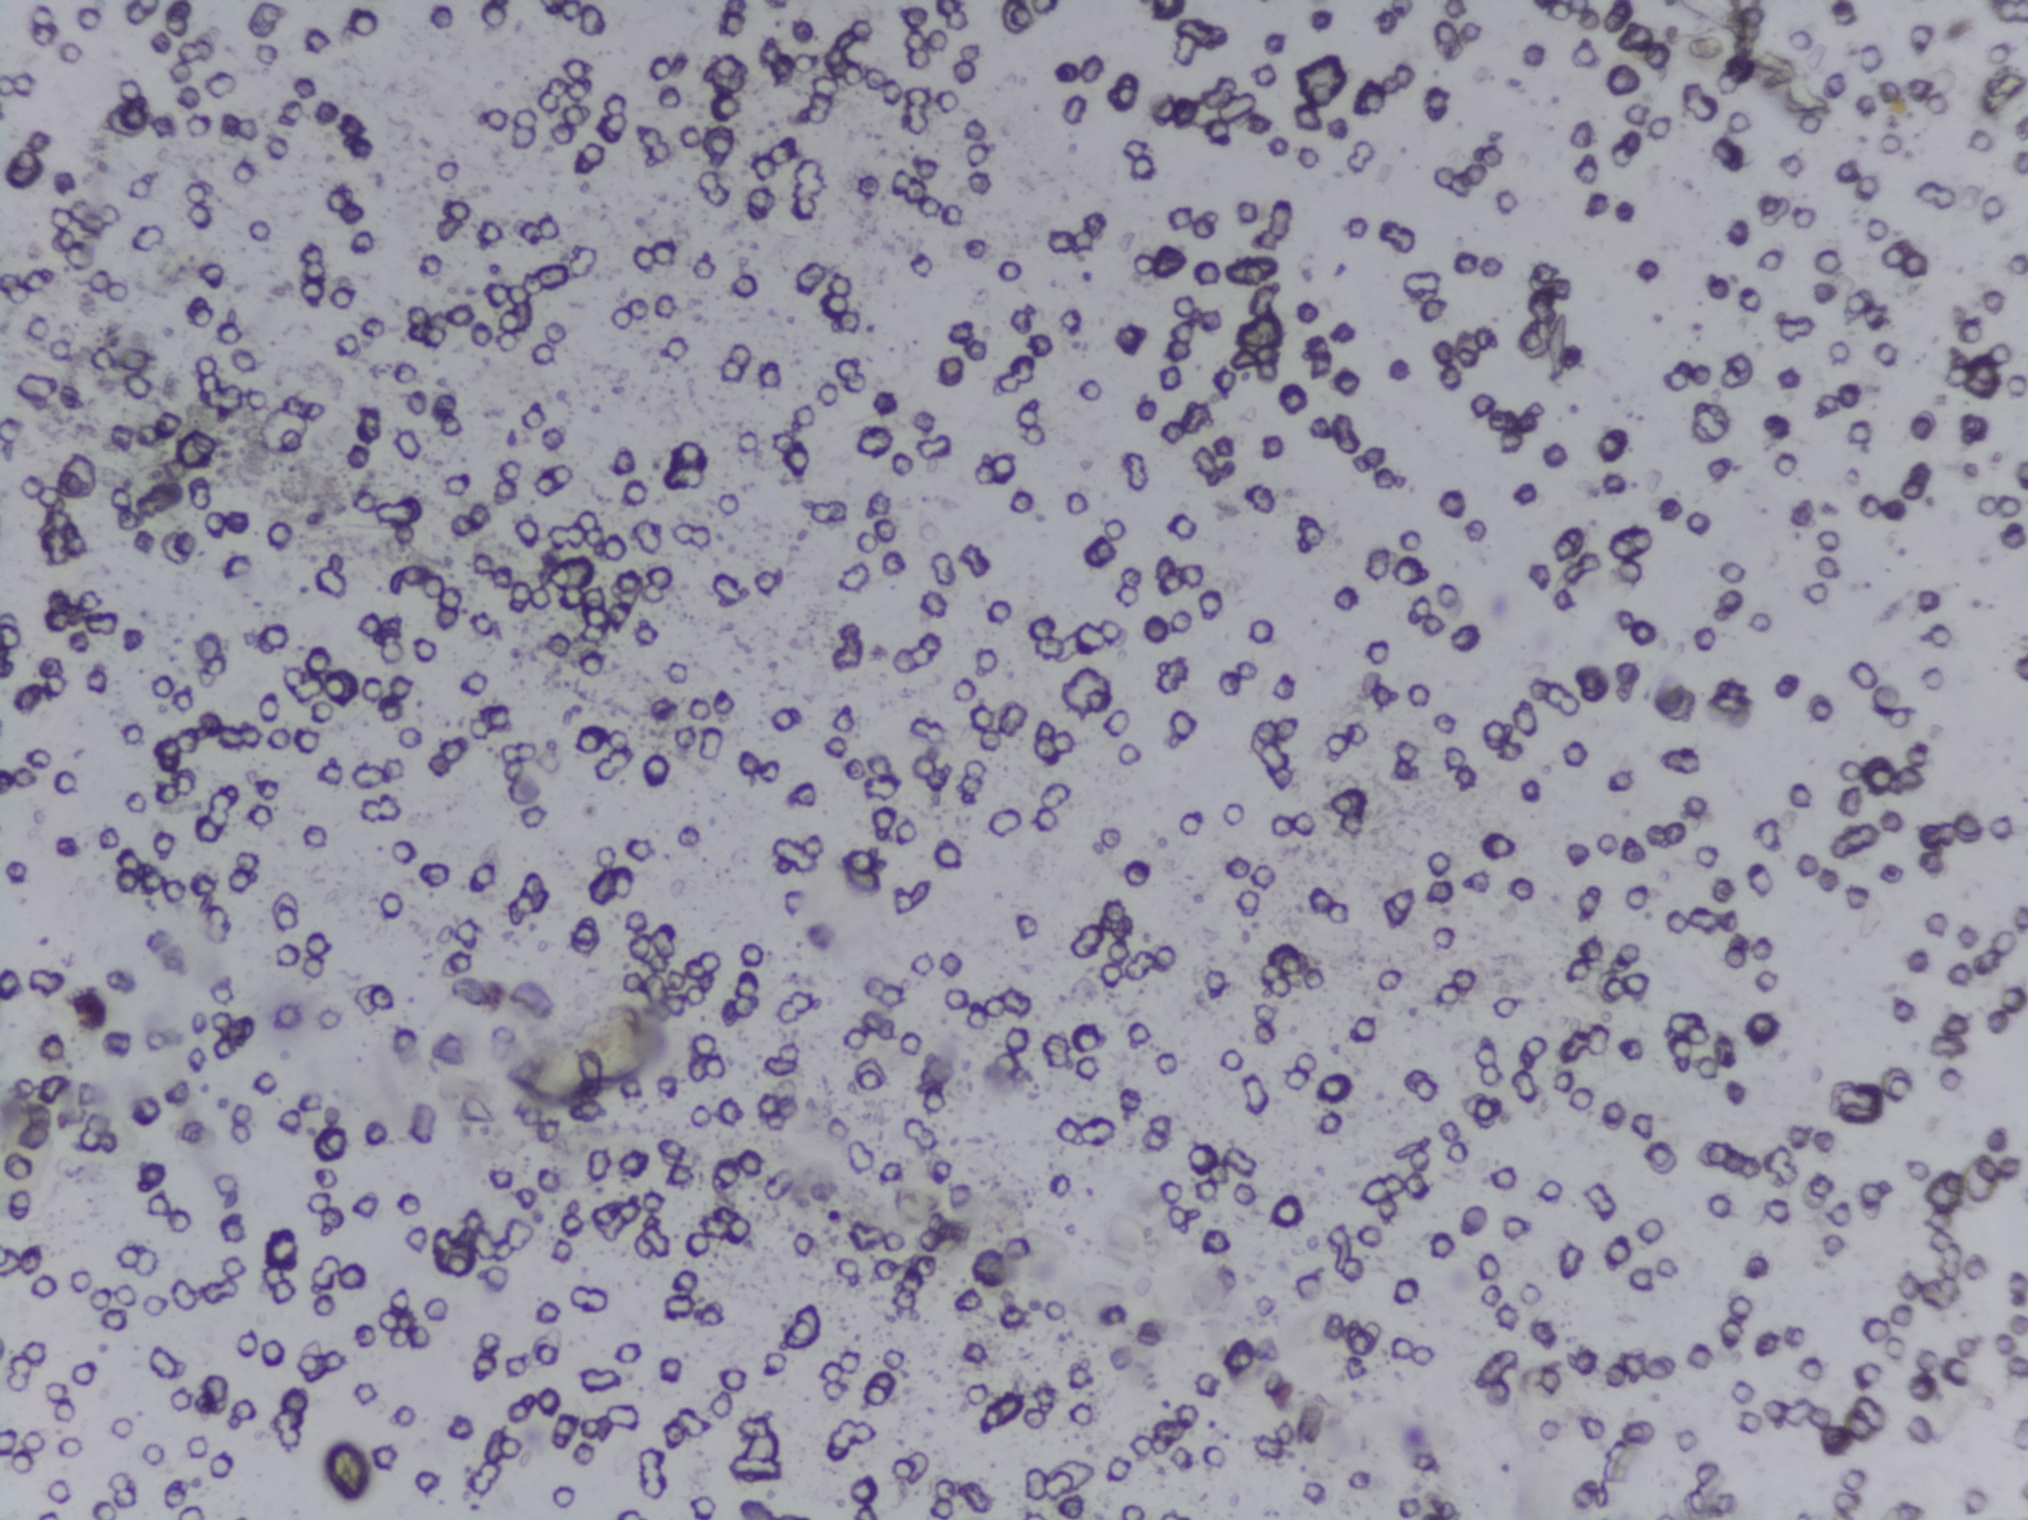
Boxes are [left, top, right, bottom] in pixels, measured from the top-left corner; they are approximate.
Schistosoma eggs: none outlined.
One field of view of a urine filter membrane, 4× objective, 2028 × 1520 pixels.